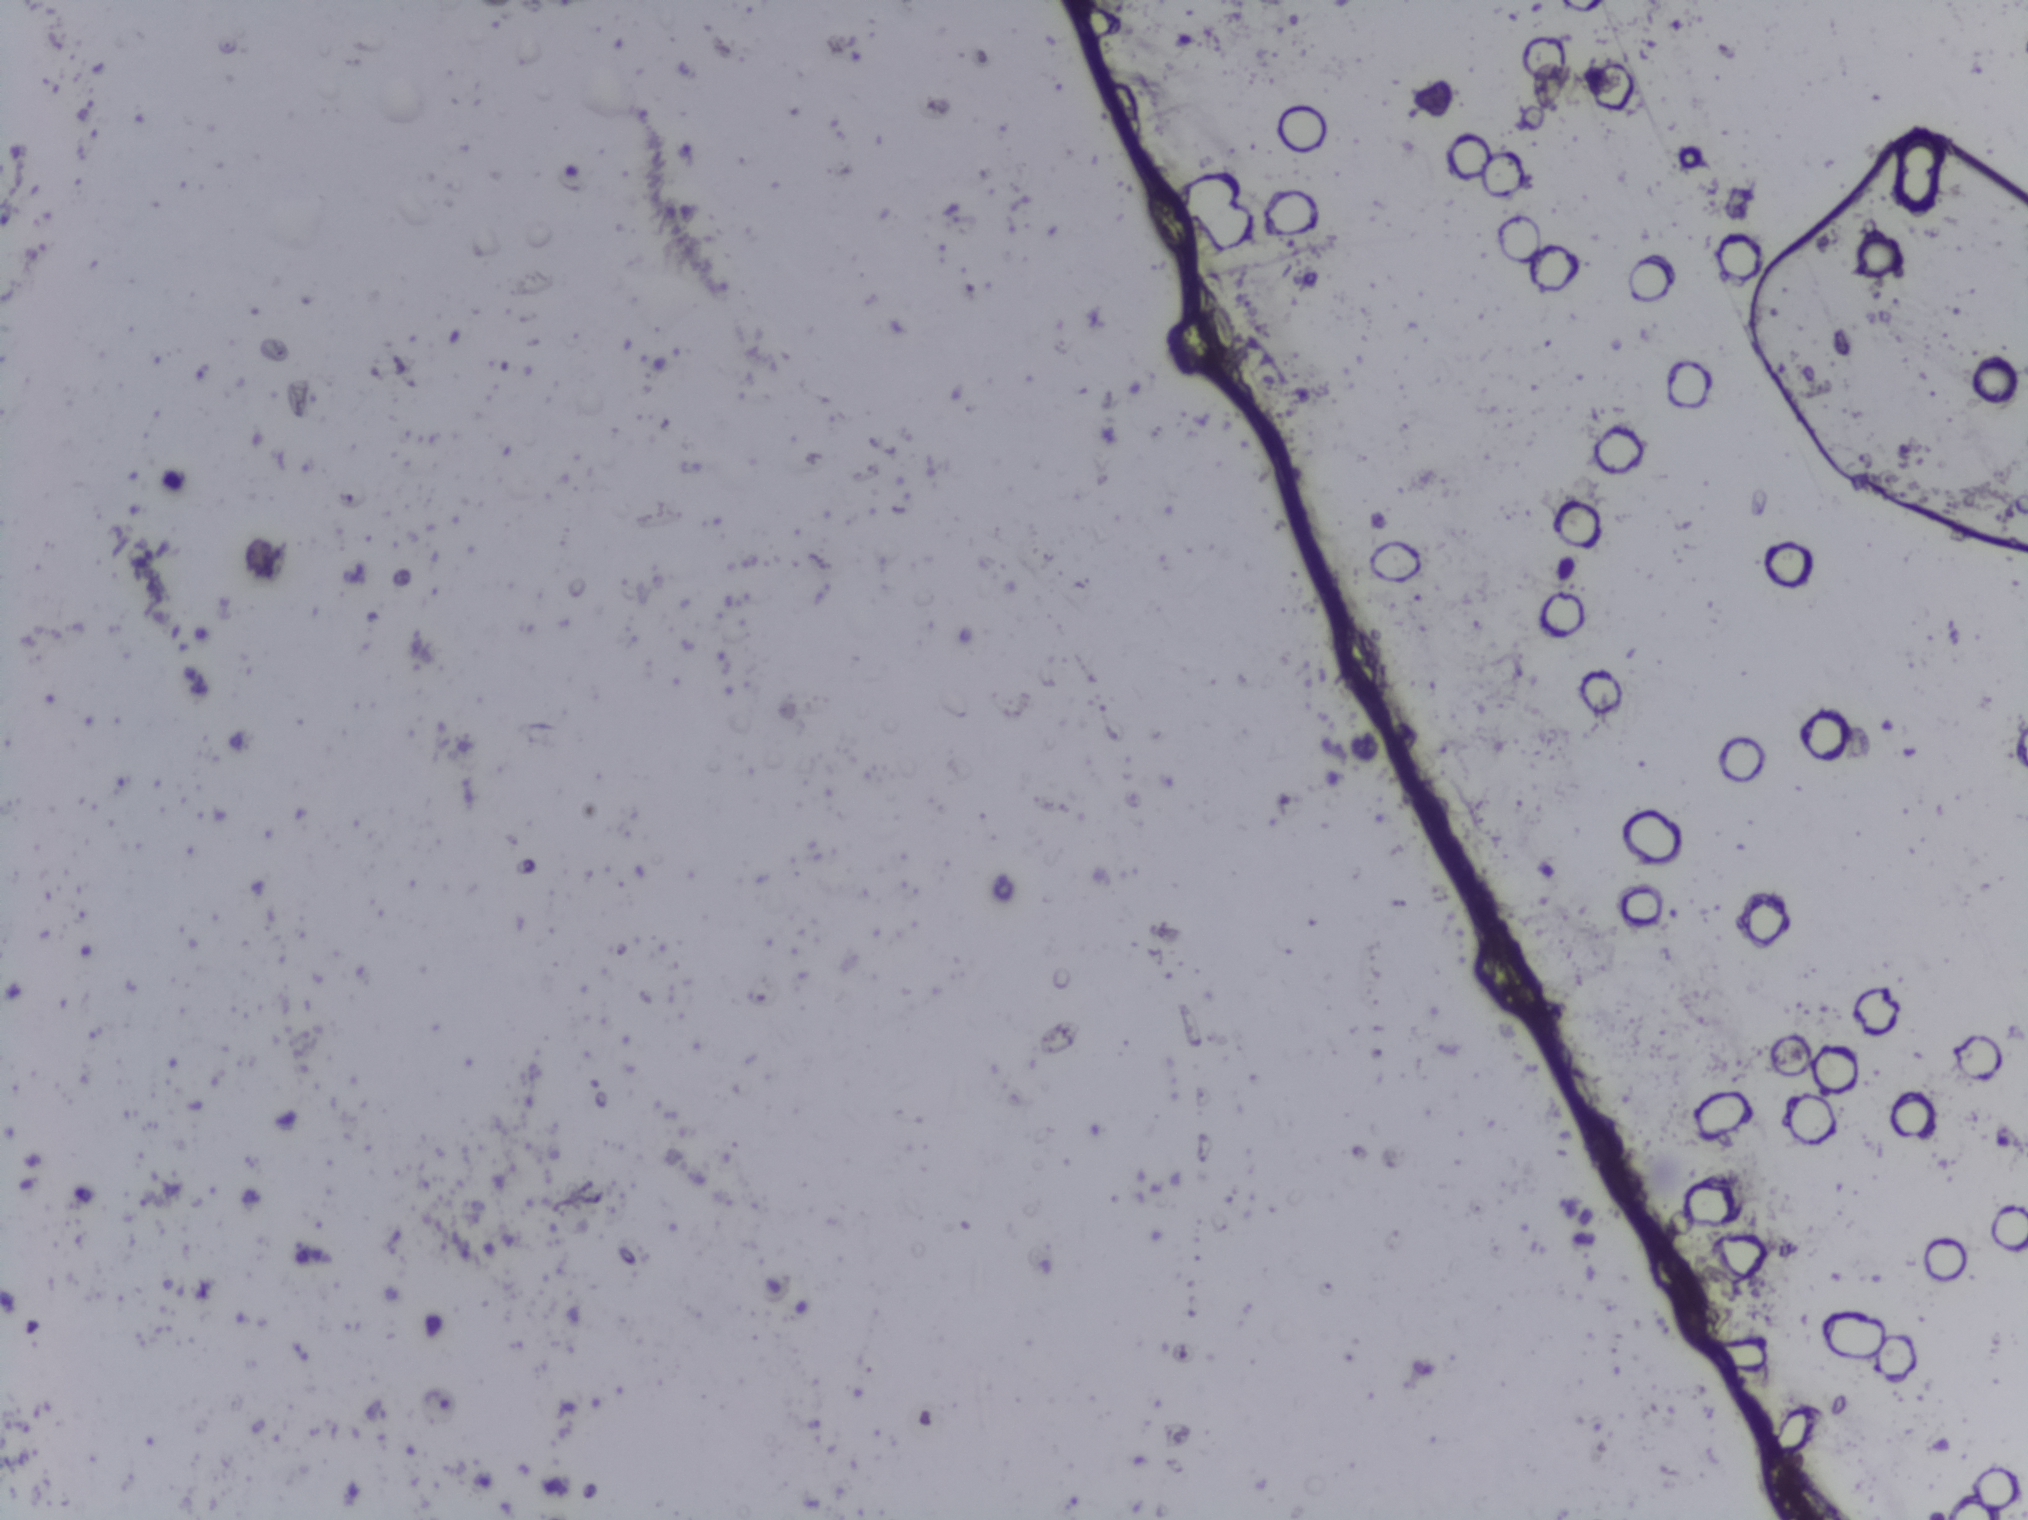
Photograph from an automated digital microscope: urine filter membrane, 4× objective.
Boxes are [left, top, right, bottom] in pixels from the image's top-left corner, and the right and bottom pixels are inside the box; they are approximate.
No area of this image was outlined as a Schistosoma egg.